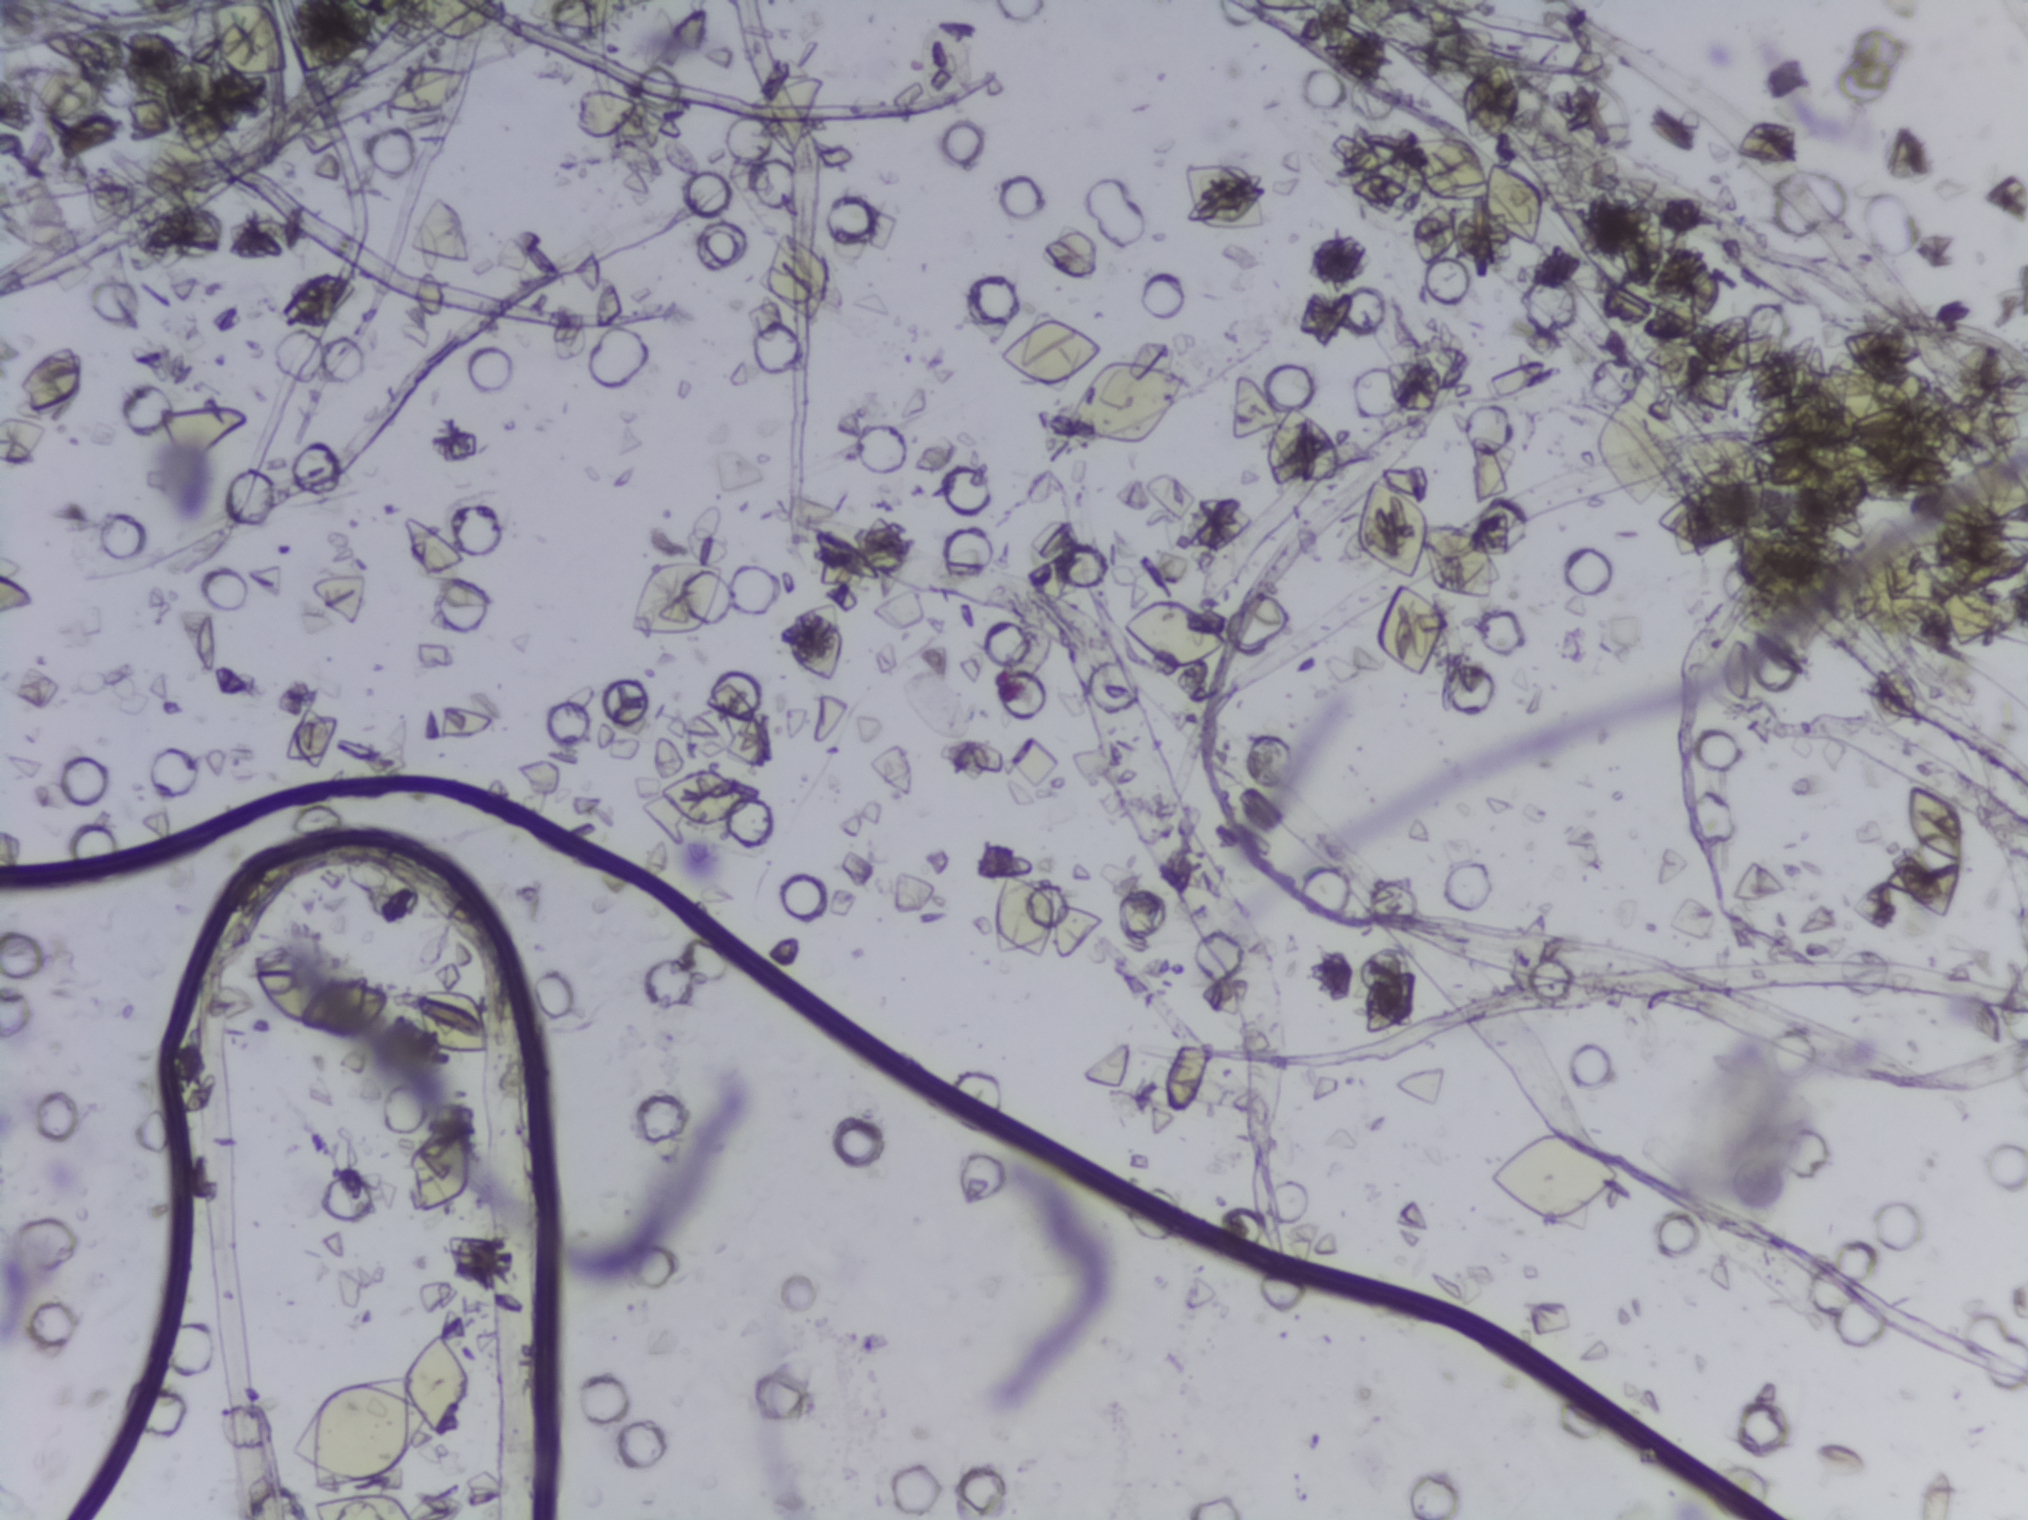
Photograph from an automated digital microscope: urine filter membrane, 4× objective.
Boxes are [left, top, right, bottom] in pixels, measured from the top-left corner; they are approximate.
No area of this image was outlined as a Schistosoma egg.